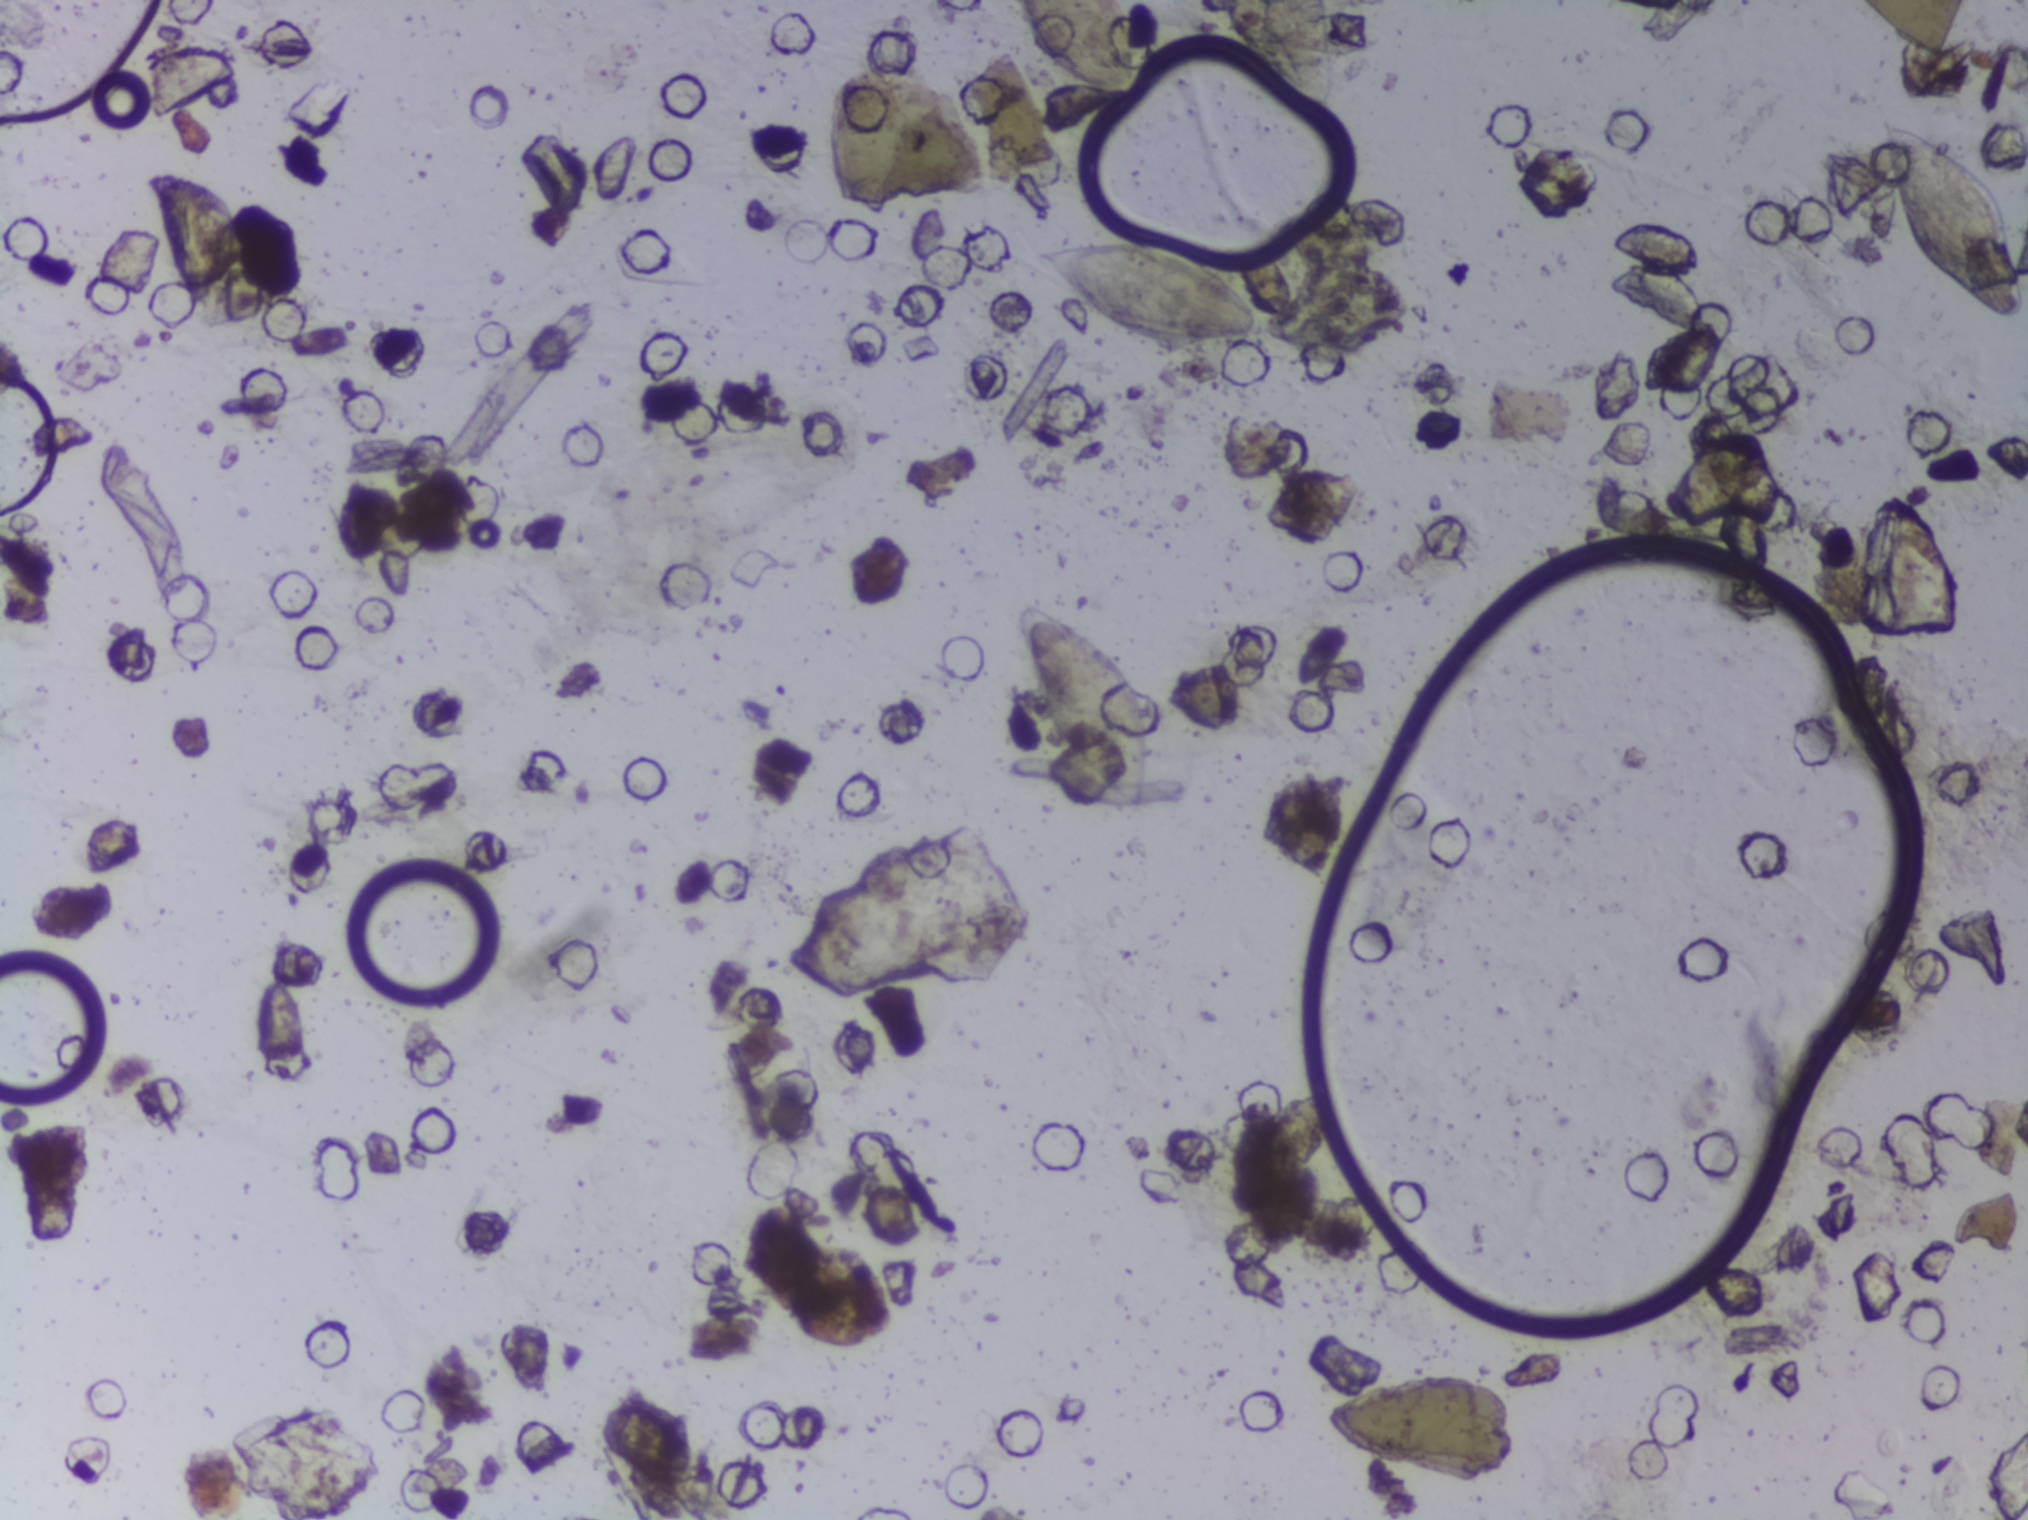
Photograph from an automated digital microscope: urine filter membrane, 4× objective.
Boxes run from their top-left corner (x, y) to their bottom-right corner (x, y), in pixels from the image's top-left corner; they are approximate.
Schistosoma egg areas, outlined: (1012, 0) to (1154, 108) (reaching the top edge of the frame); (1014, 604) to (1158, 821); (1030, 234) to (1259, 351); (1216, 0) to (1344, 112) (reaching the top edge of the frame); (1870, 115) to (2027, 322) (reaching the right edge of the frame). Eggs that touch can end up inside the same outlined area.